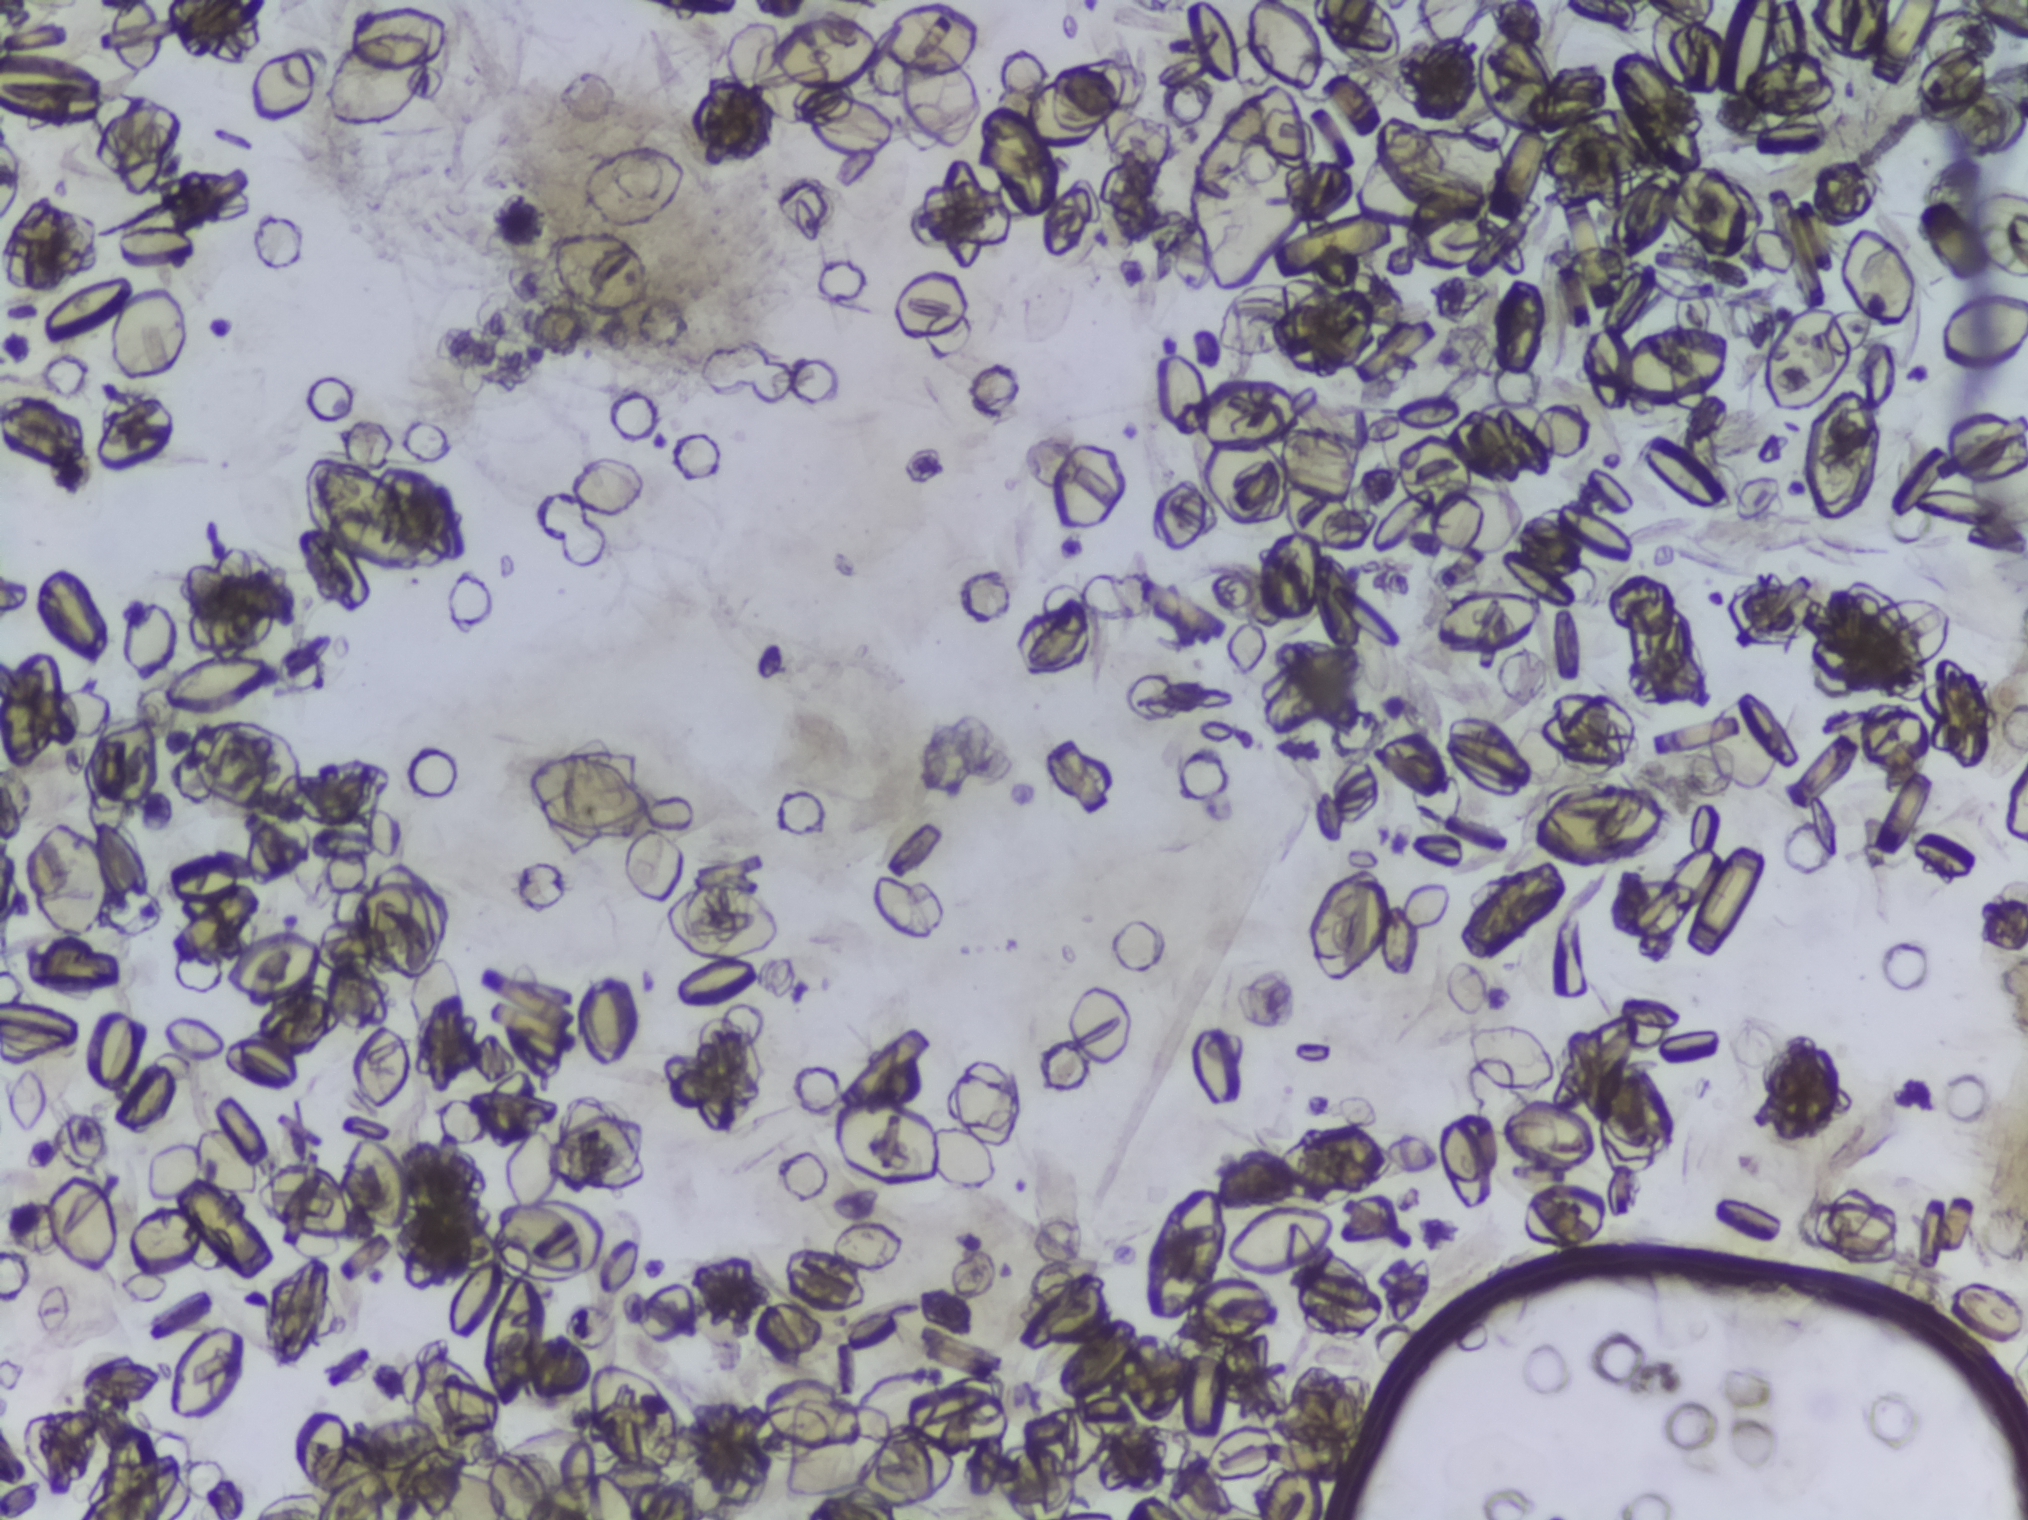
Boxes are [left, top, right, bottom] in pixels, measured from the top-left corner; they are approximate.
Schistosoma eggs: none outlined.
One field of view of a urine filter membrane, 4× objective, 2028 × 1520 pixels. The field of view is about 1.5 mm × 1.1 mm.